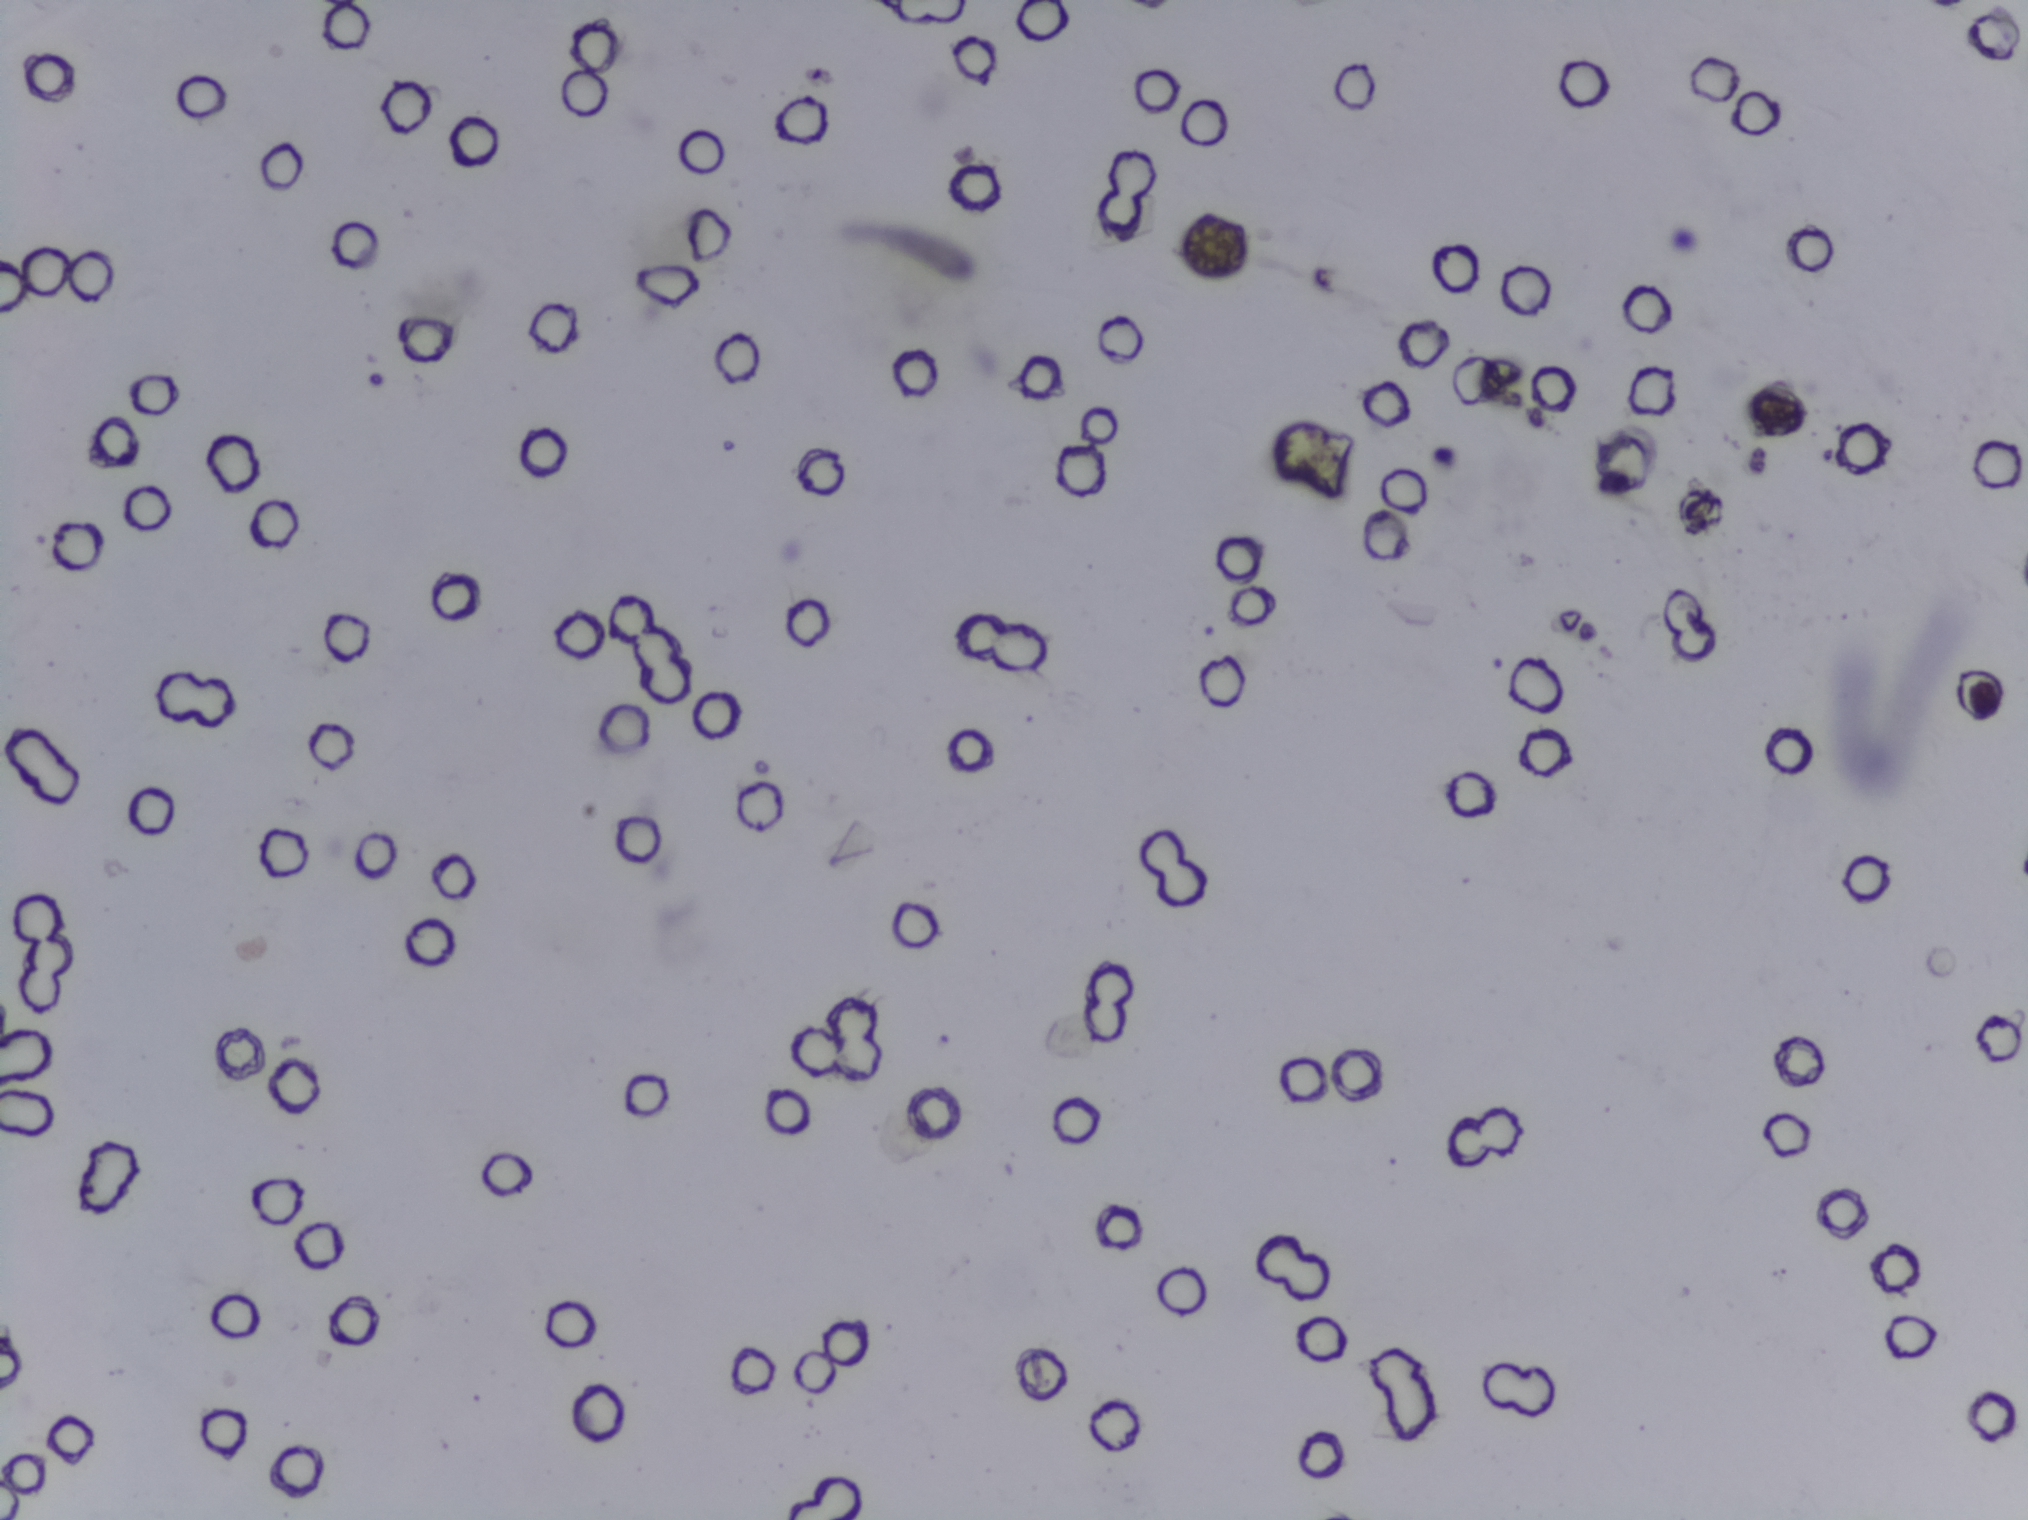
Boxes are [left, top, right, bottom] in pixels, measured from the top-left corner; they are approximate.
Schistosoma eggs: none outlined.
Urine filter membrane photographed through a 4× microscope objective.